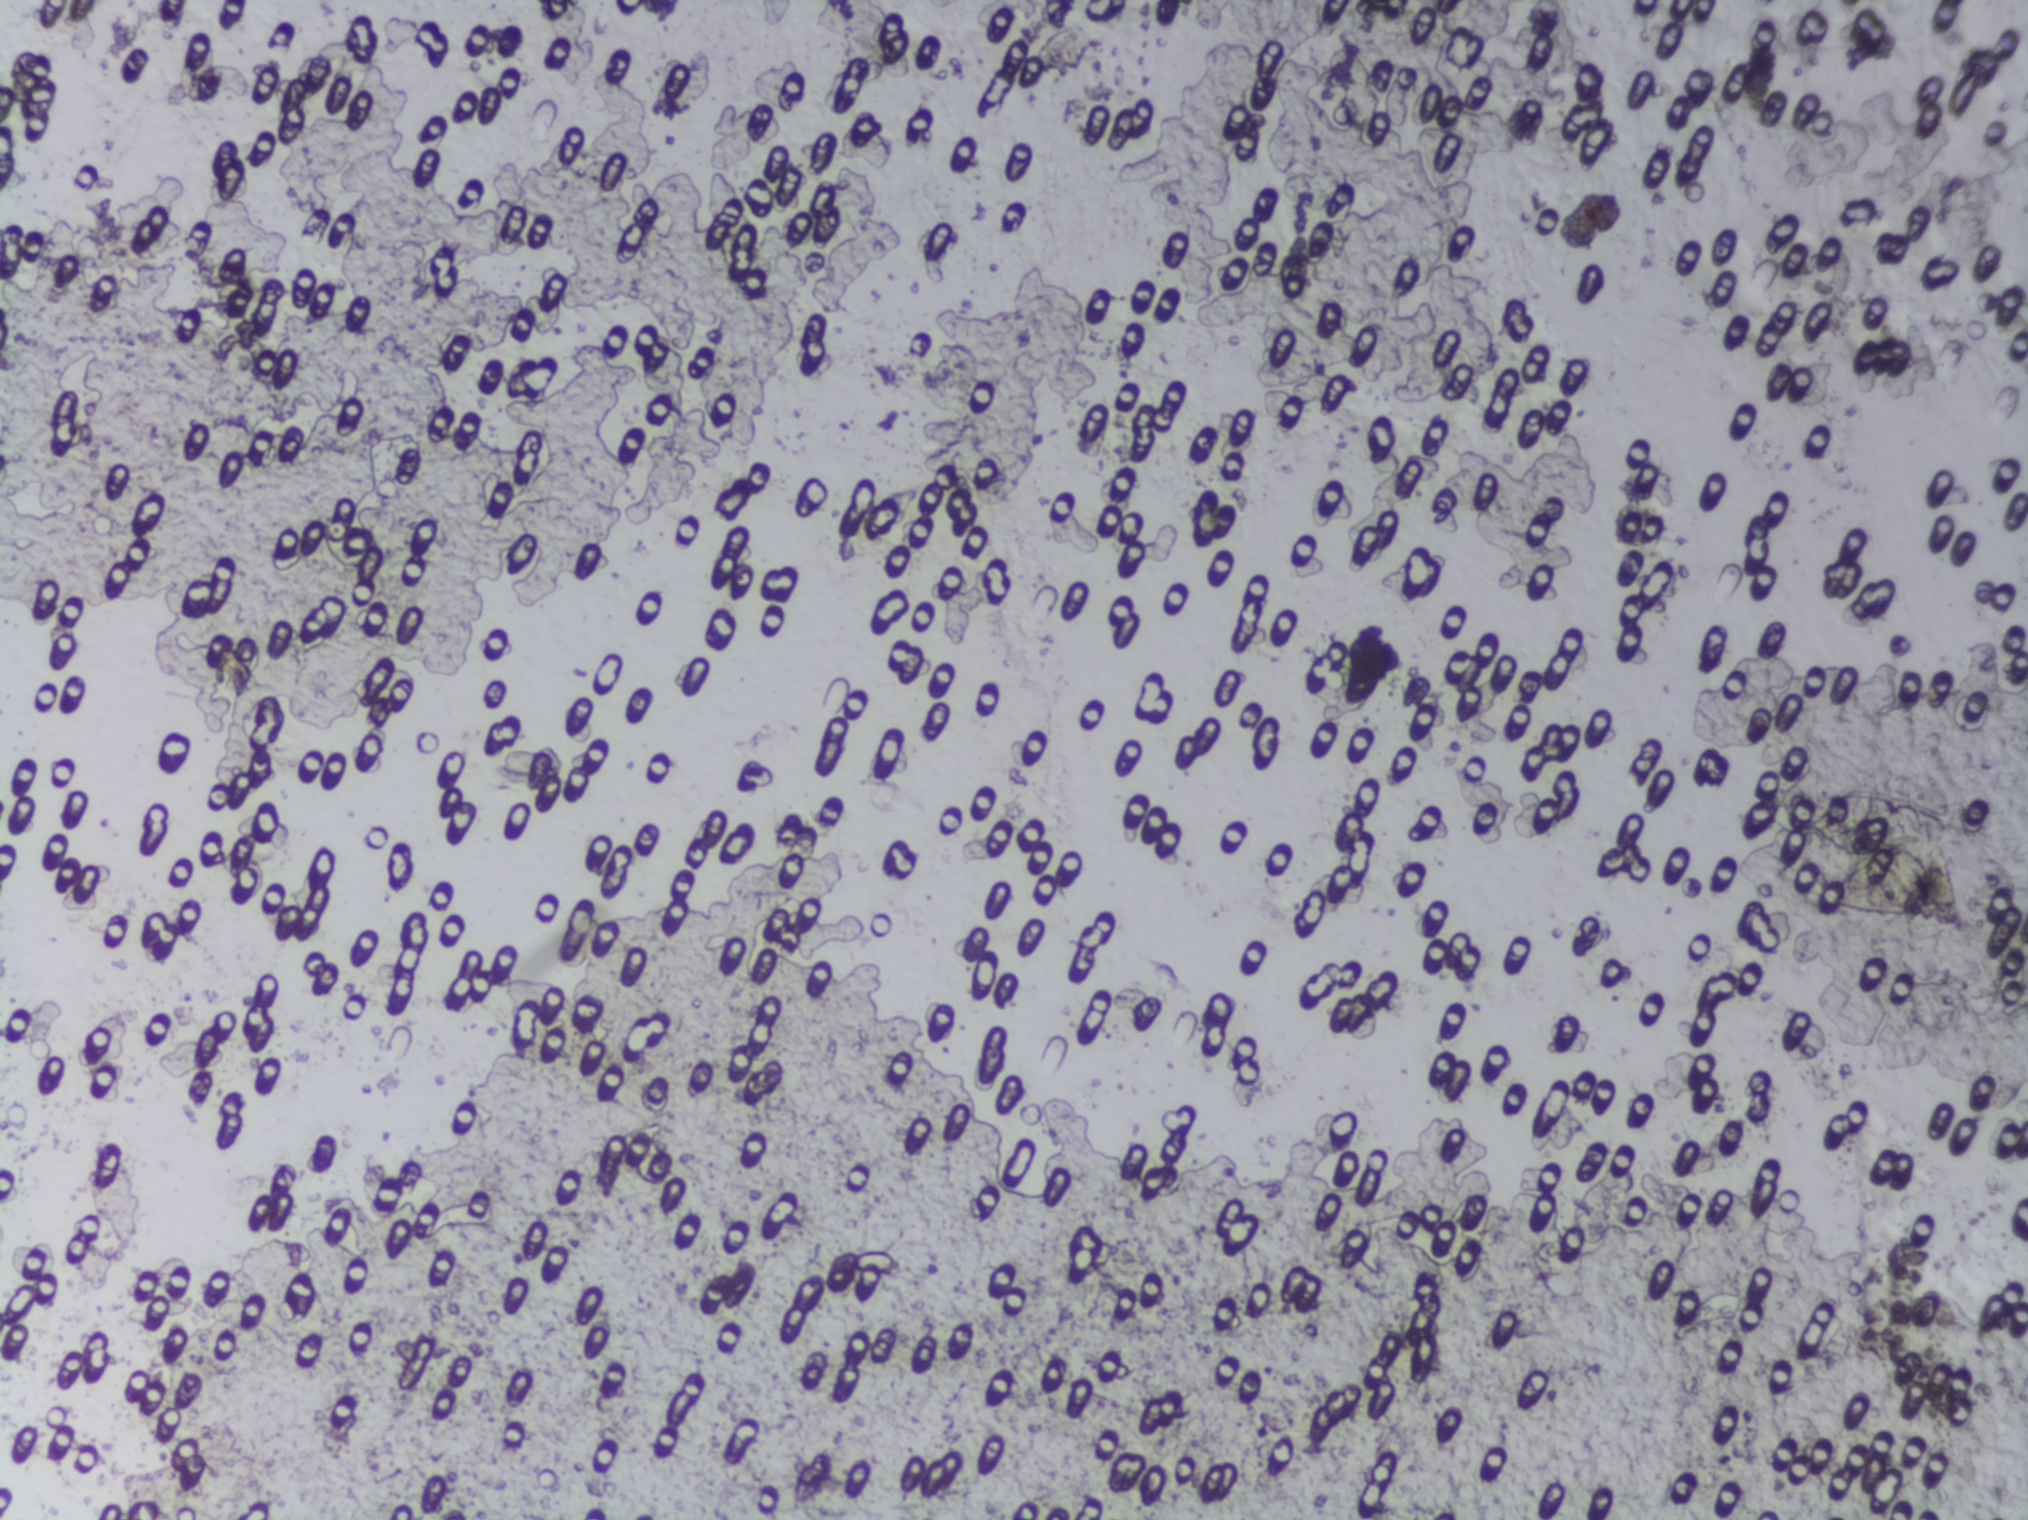
One field of view of a urine filter membrane, 4× objective, 2028 × 1520 pixels.
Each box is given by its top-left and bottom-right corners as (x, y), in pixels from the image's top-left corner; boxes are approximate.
No area of this image was outlined as a Schistosoma egg.